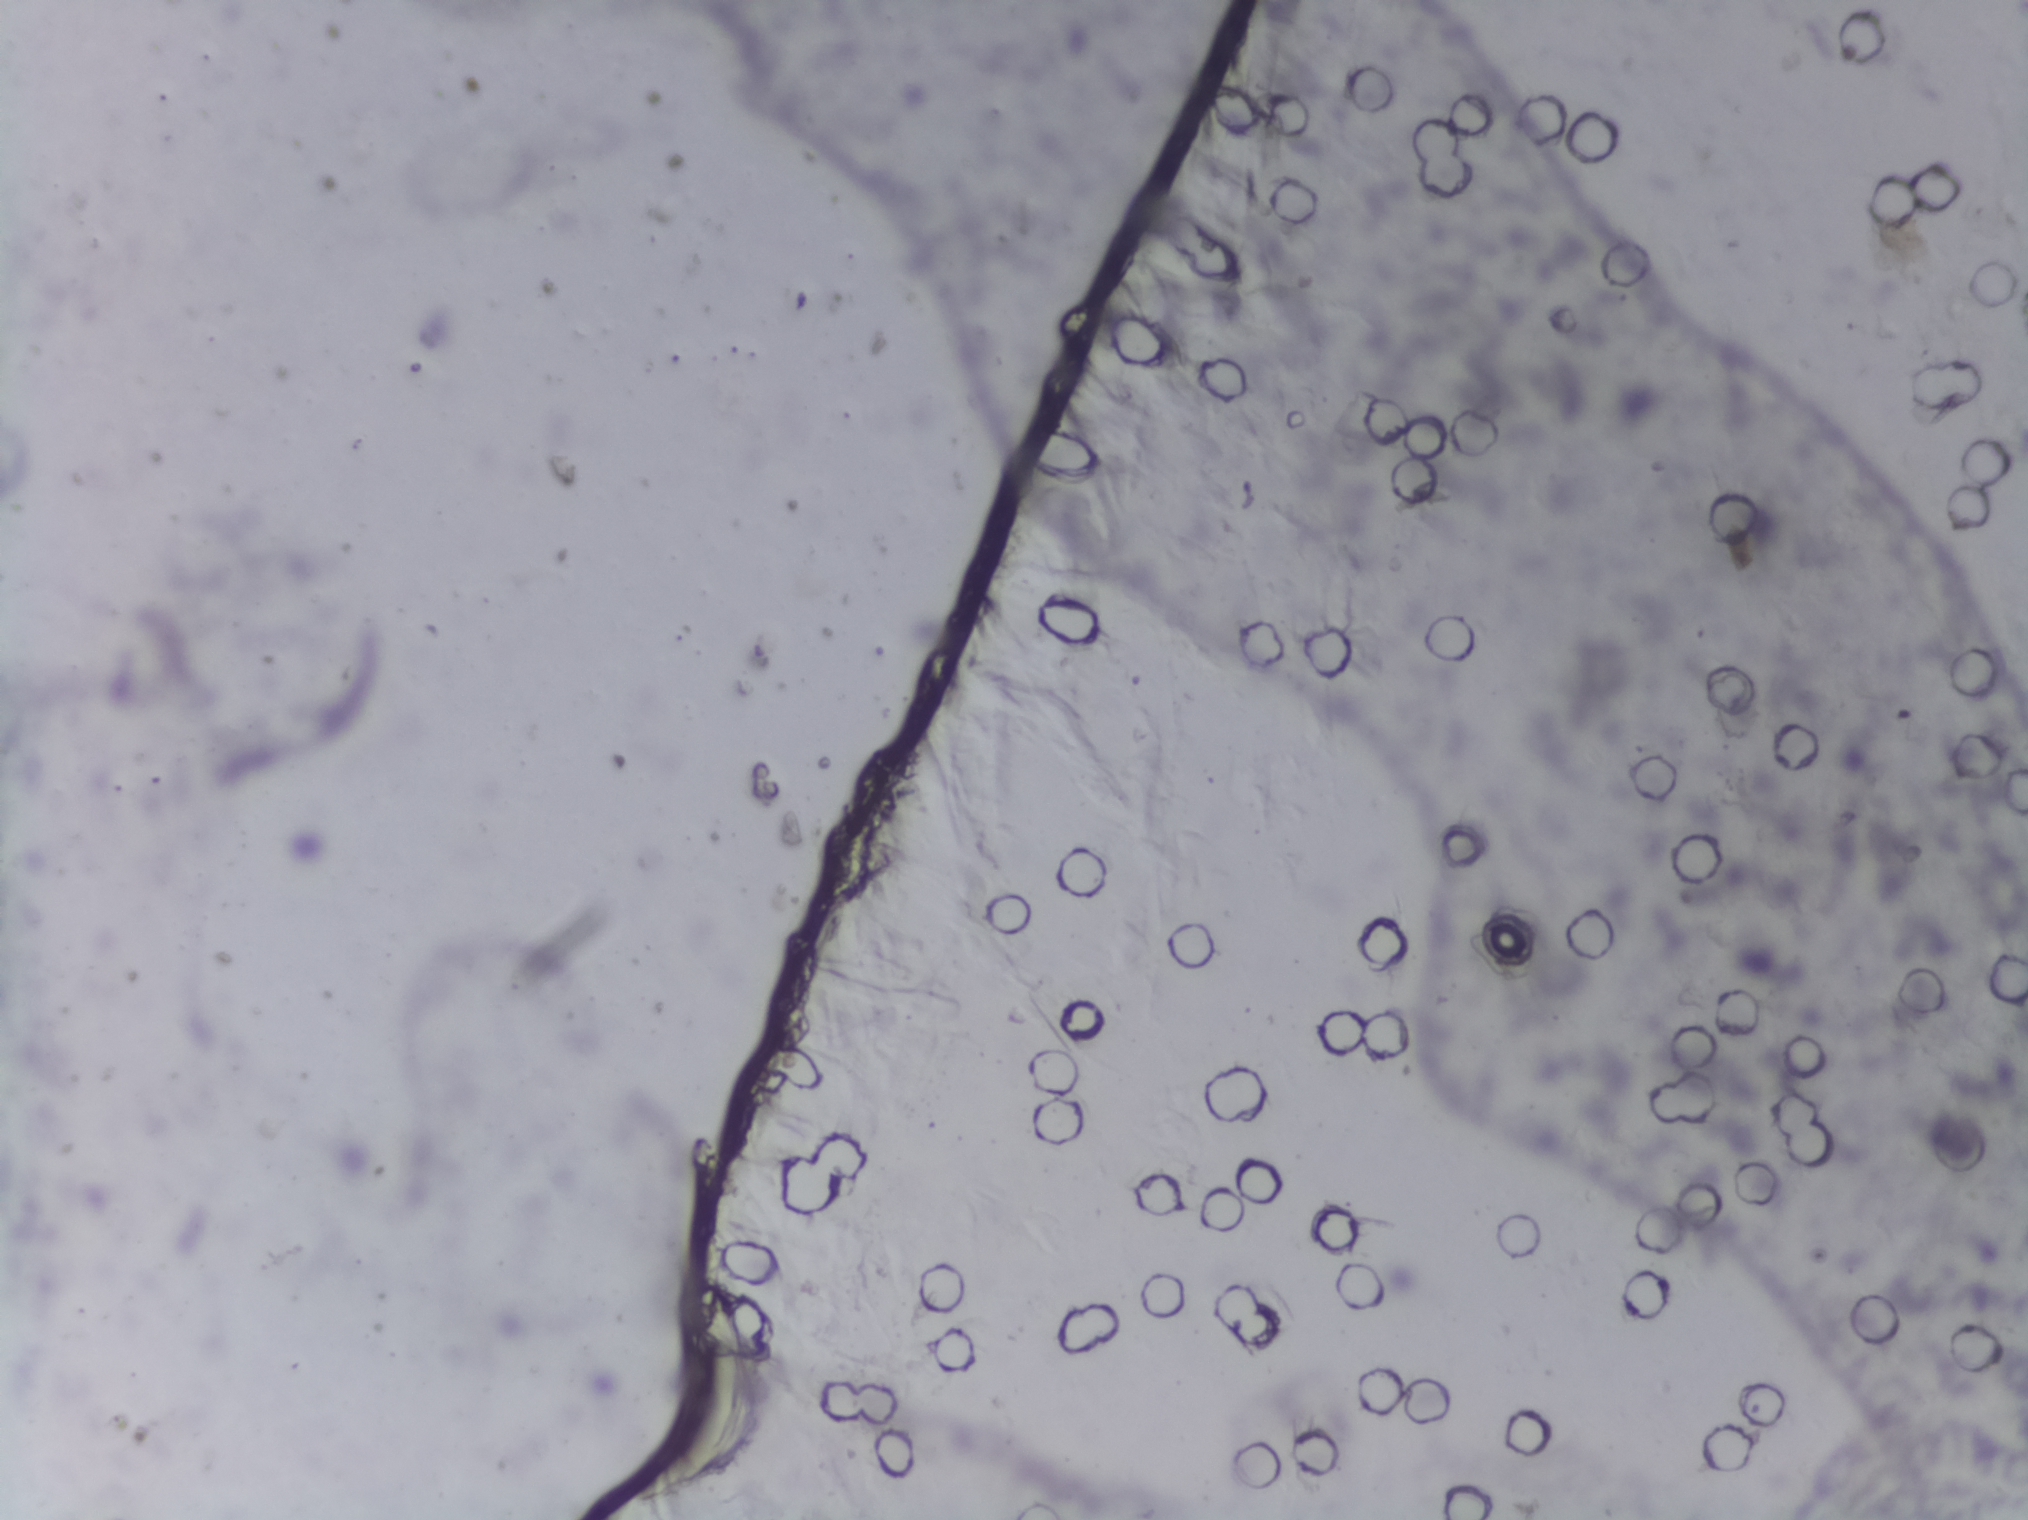
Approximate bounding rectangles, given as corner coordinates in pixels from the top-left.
No area of this image was outlined as a Schistosoma egg.
Urine filter membrane photographed through a 4× microscope objective.